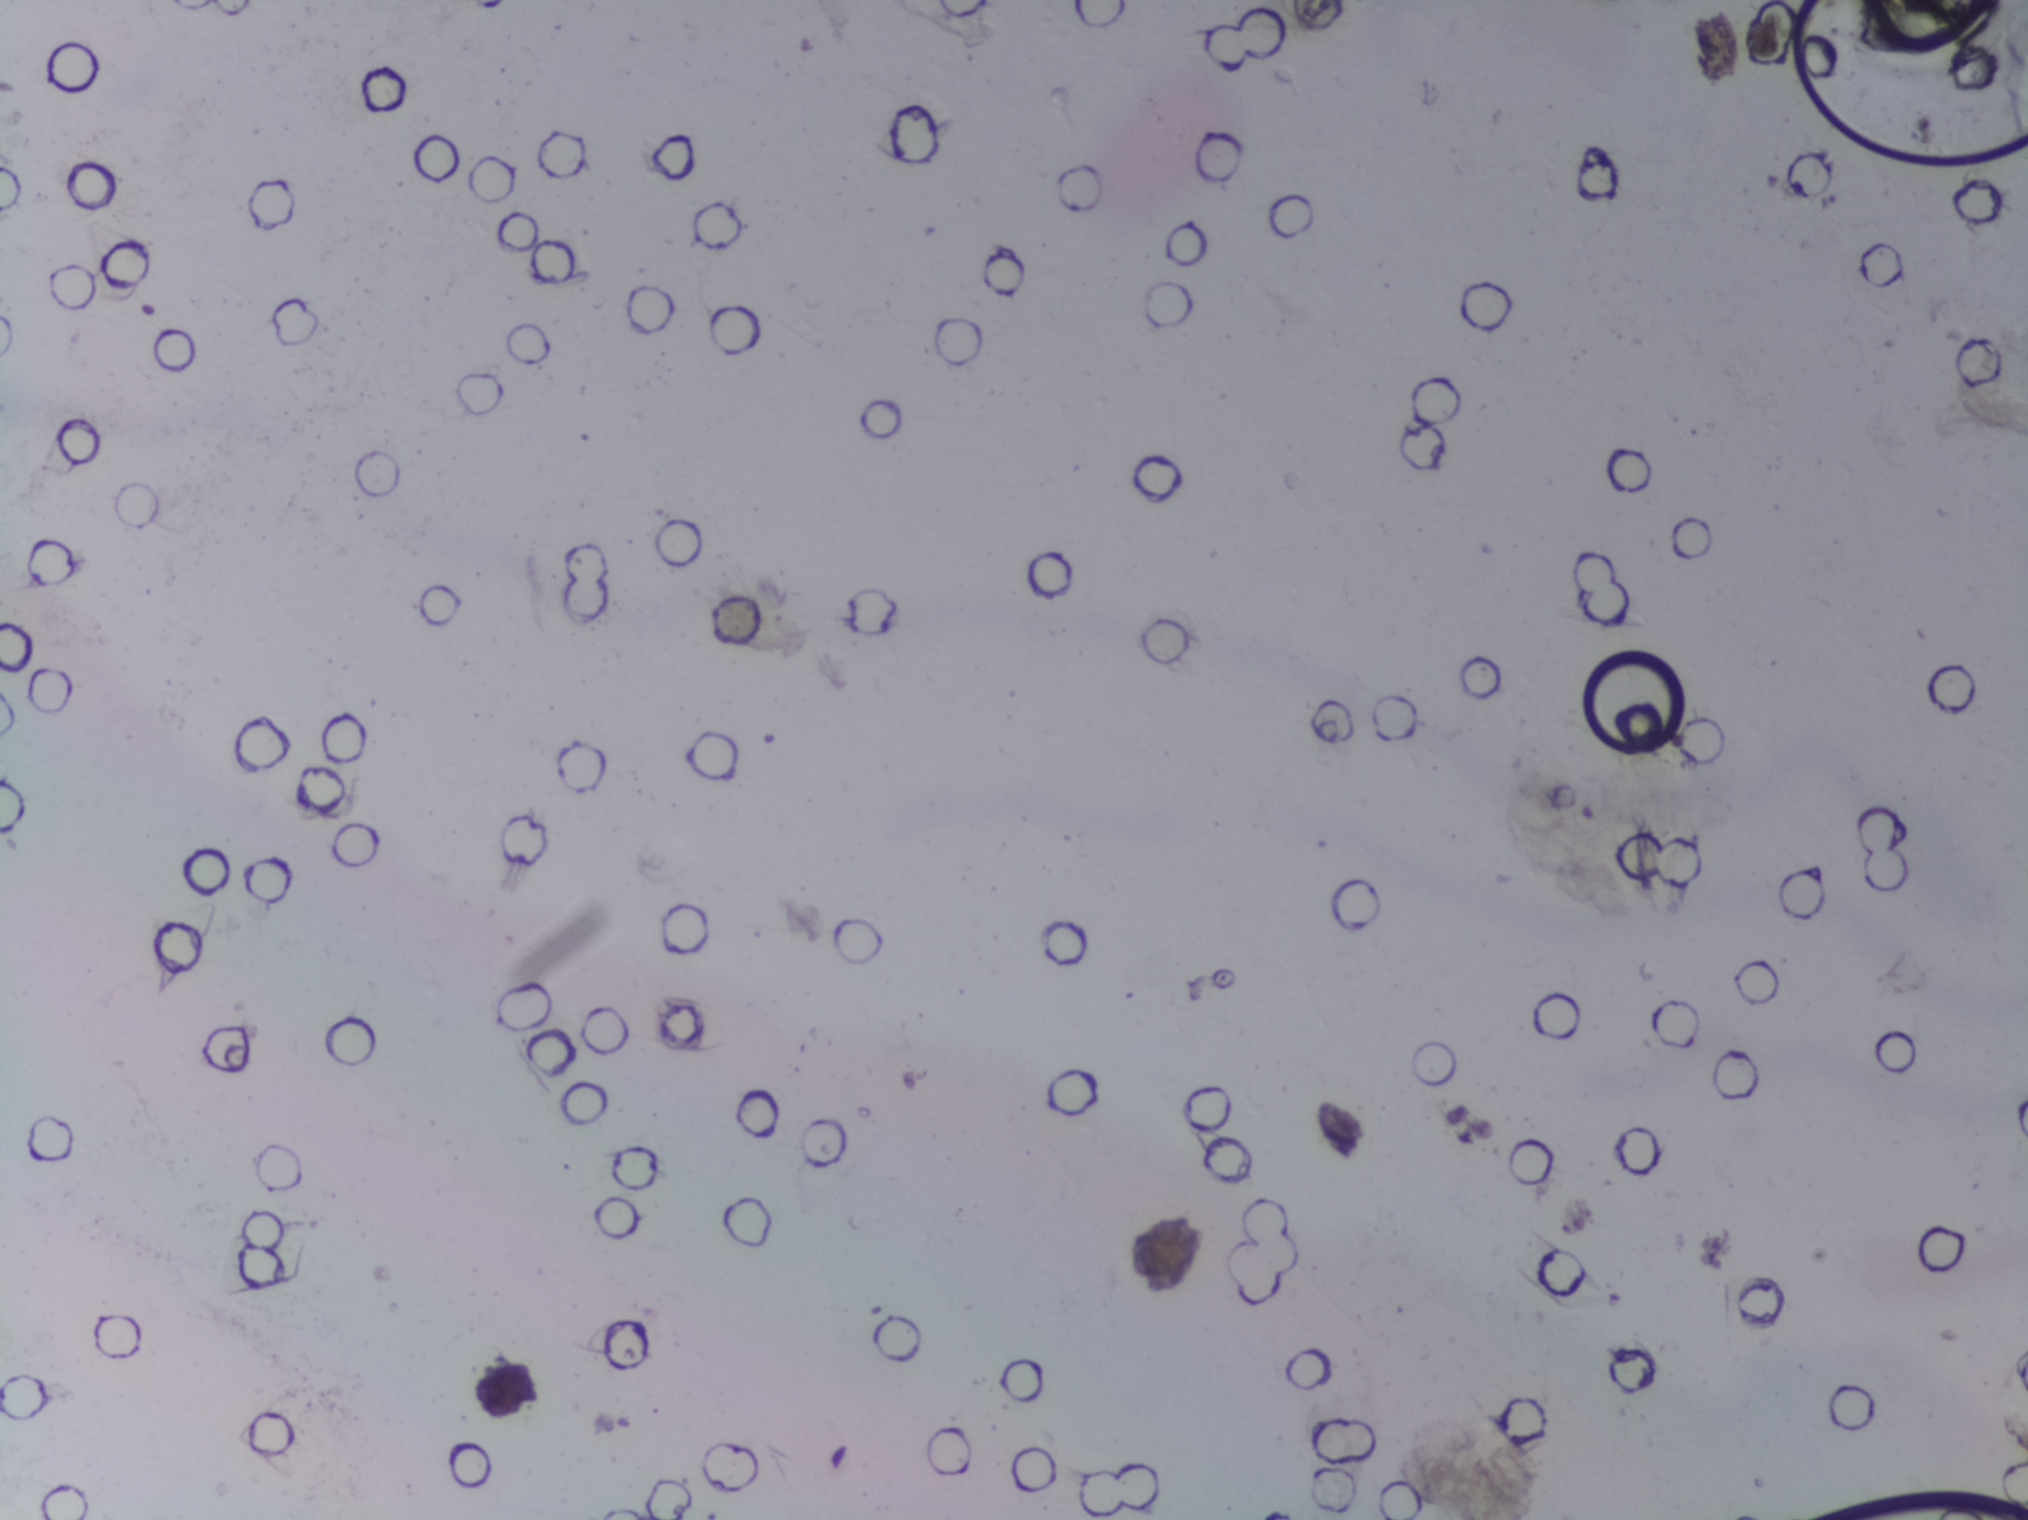
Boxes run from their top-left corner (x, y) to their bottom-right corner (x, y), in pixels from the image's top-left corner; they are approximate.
No area of this image was outlined as a Schistosoma egg.
Urine filtration membrane under a 4× objective, photographed by an automated digital microscope.